One field of view of a urine filter membrane, 4× objective, 2028 × 1520 pixels. The field of view is about 1.5 mm × 1.1 mm.
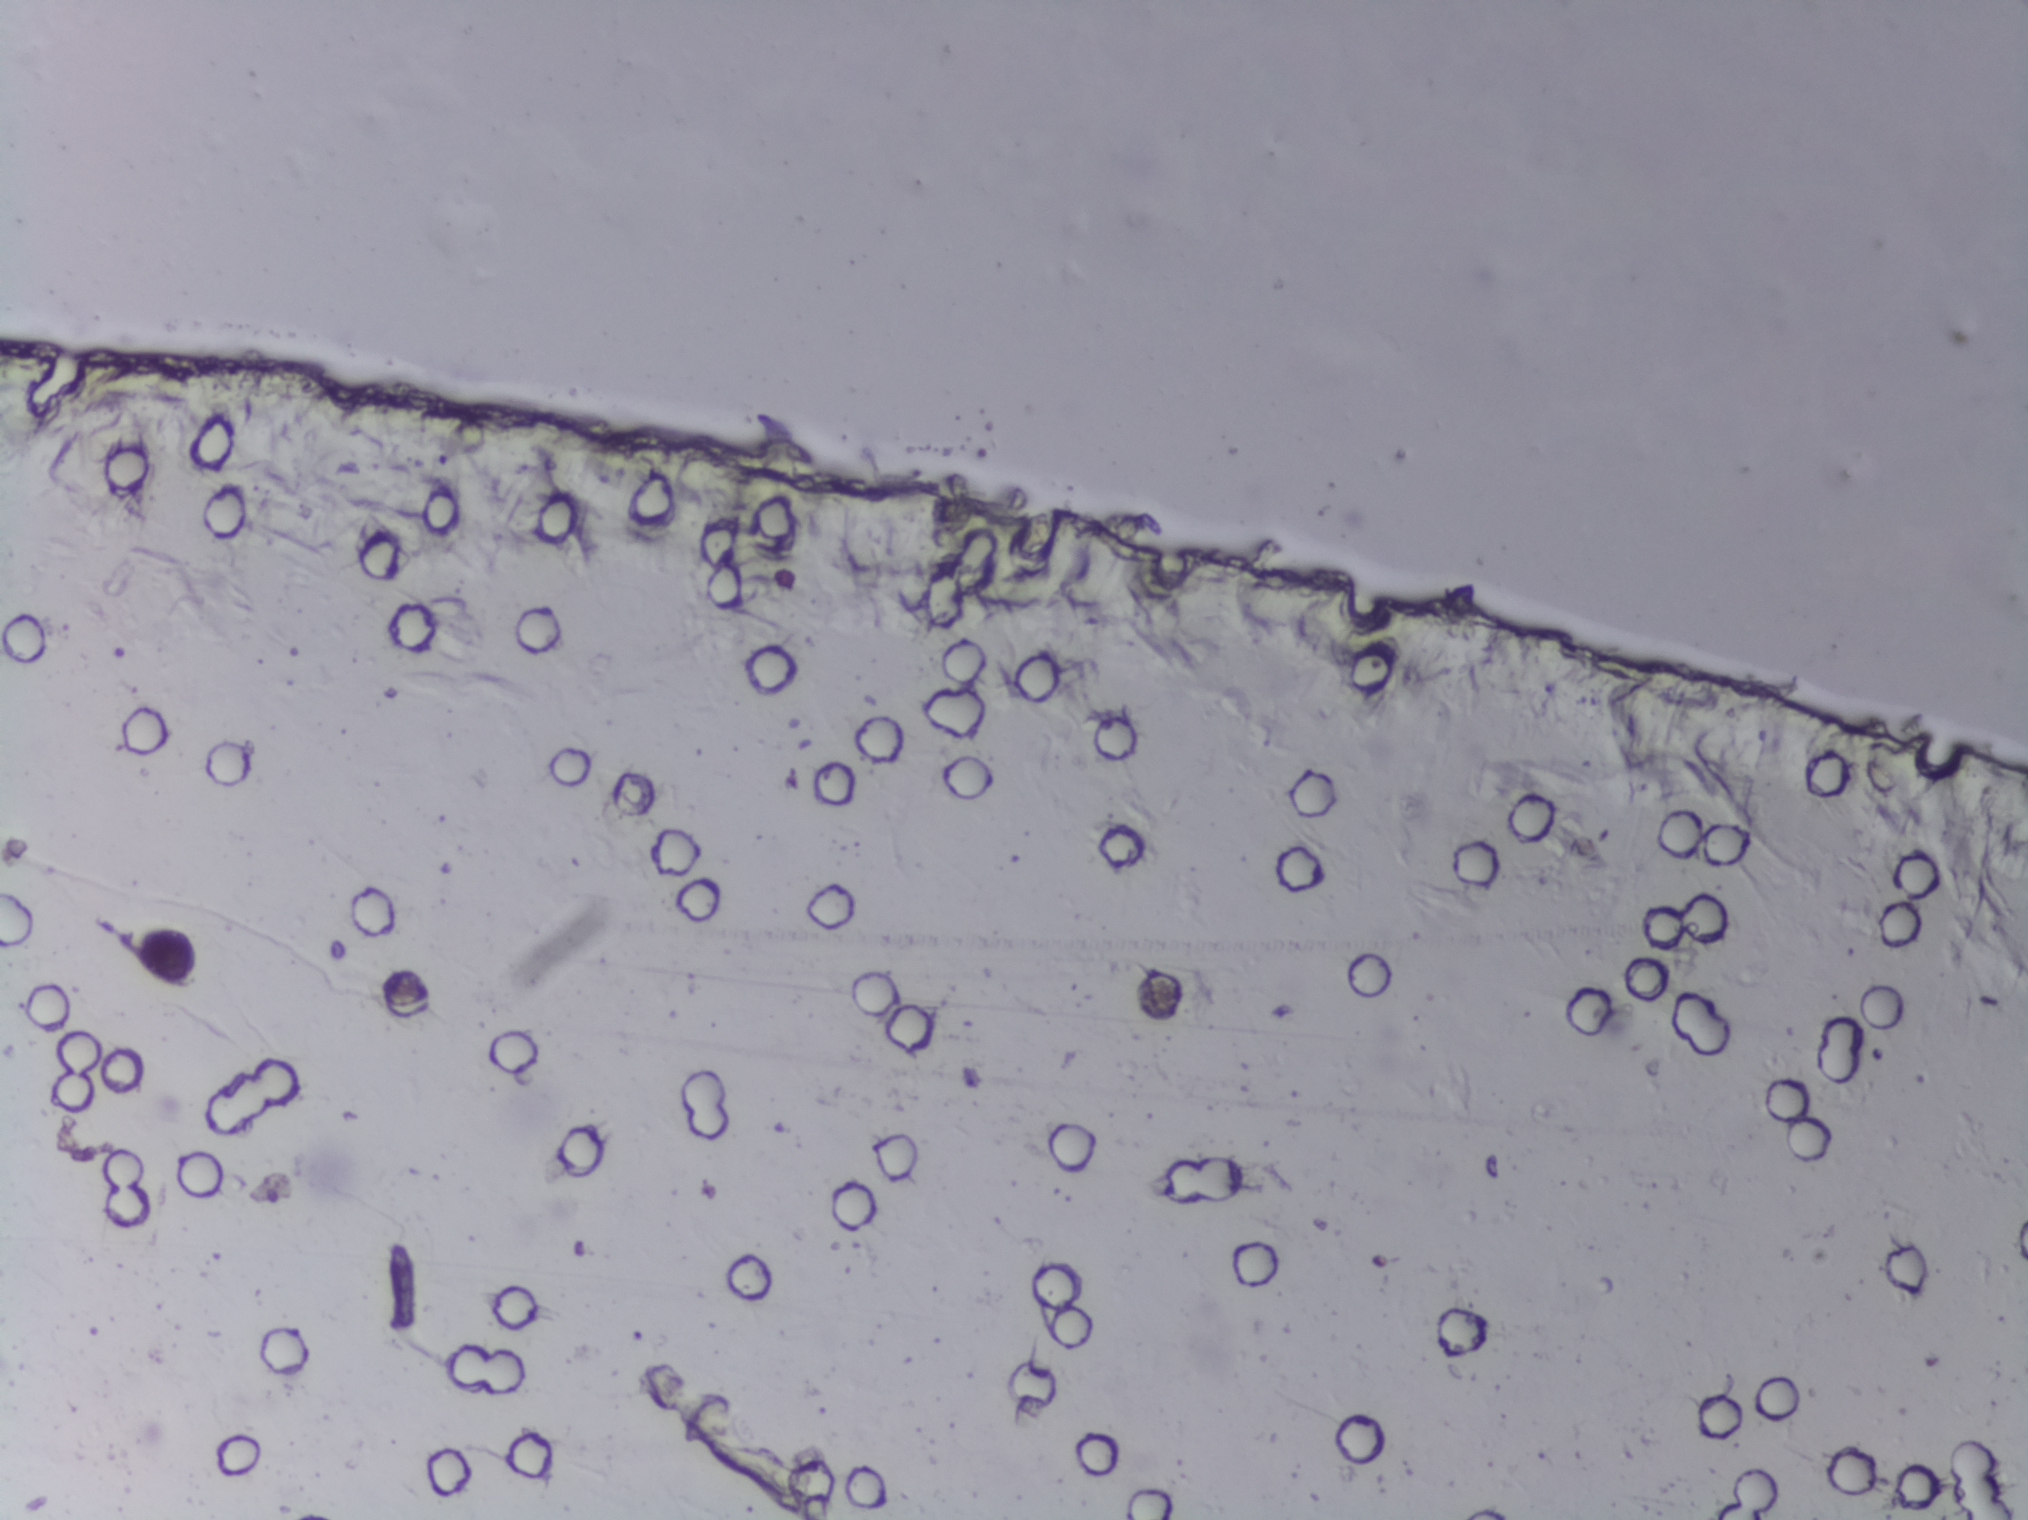
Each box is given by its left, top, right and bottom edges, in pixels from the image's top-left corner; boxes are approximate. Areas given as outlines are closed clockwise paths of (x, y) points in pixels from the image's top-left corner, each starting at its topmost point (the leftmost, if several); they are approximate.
No area of this image was outlined as a Schistosoma egg.